Microscope photograph (4× objective) of a membrane that a urine sample was filtered through. The image covers about 1.5 × 1.1 mm of the membrane.
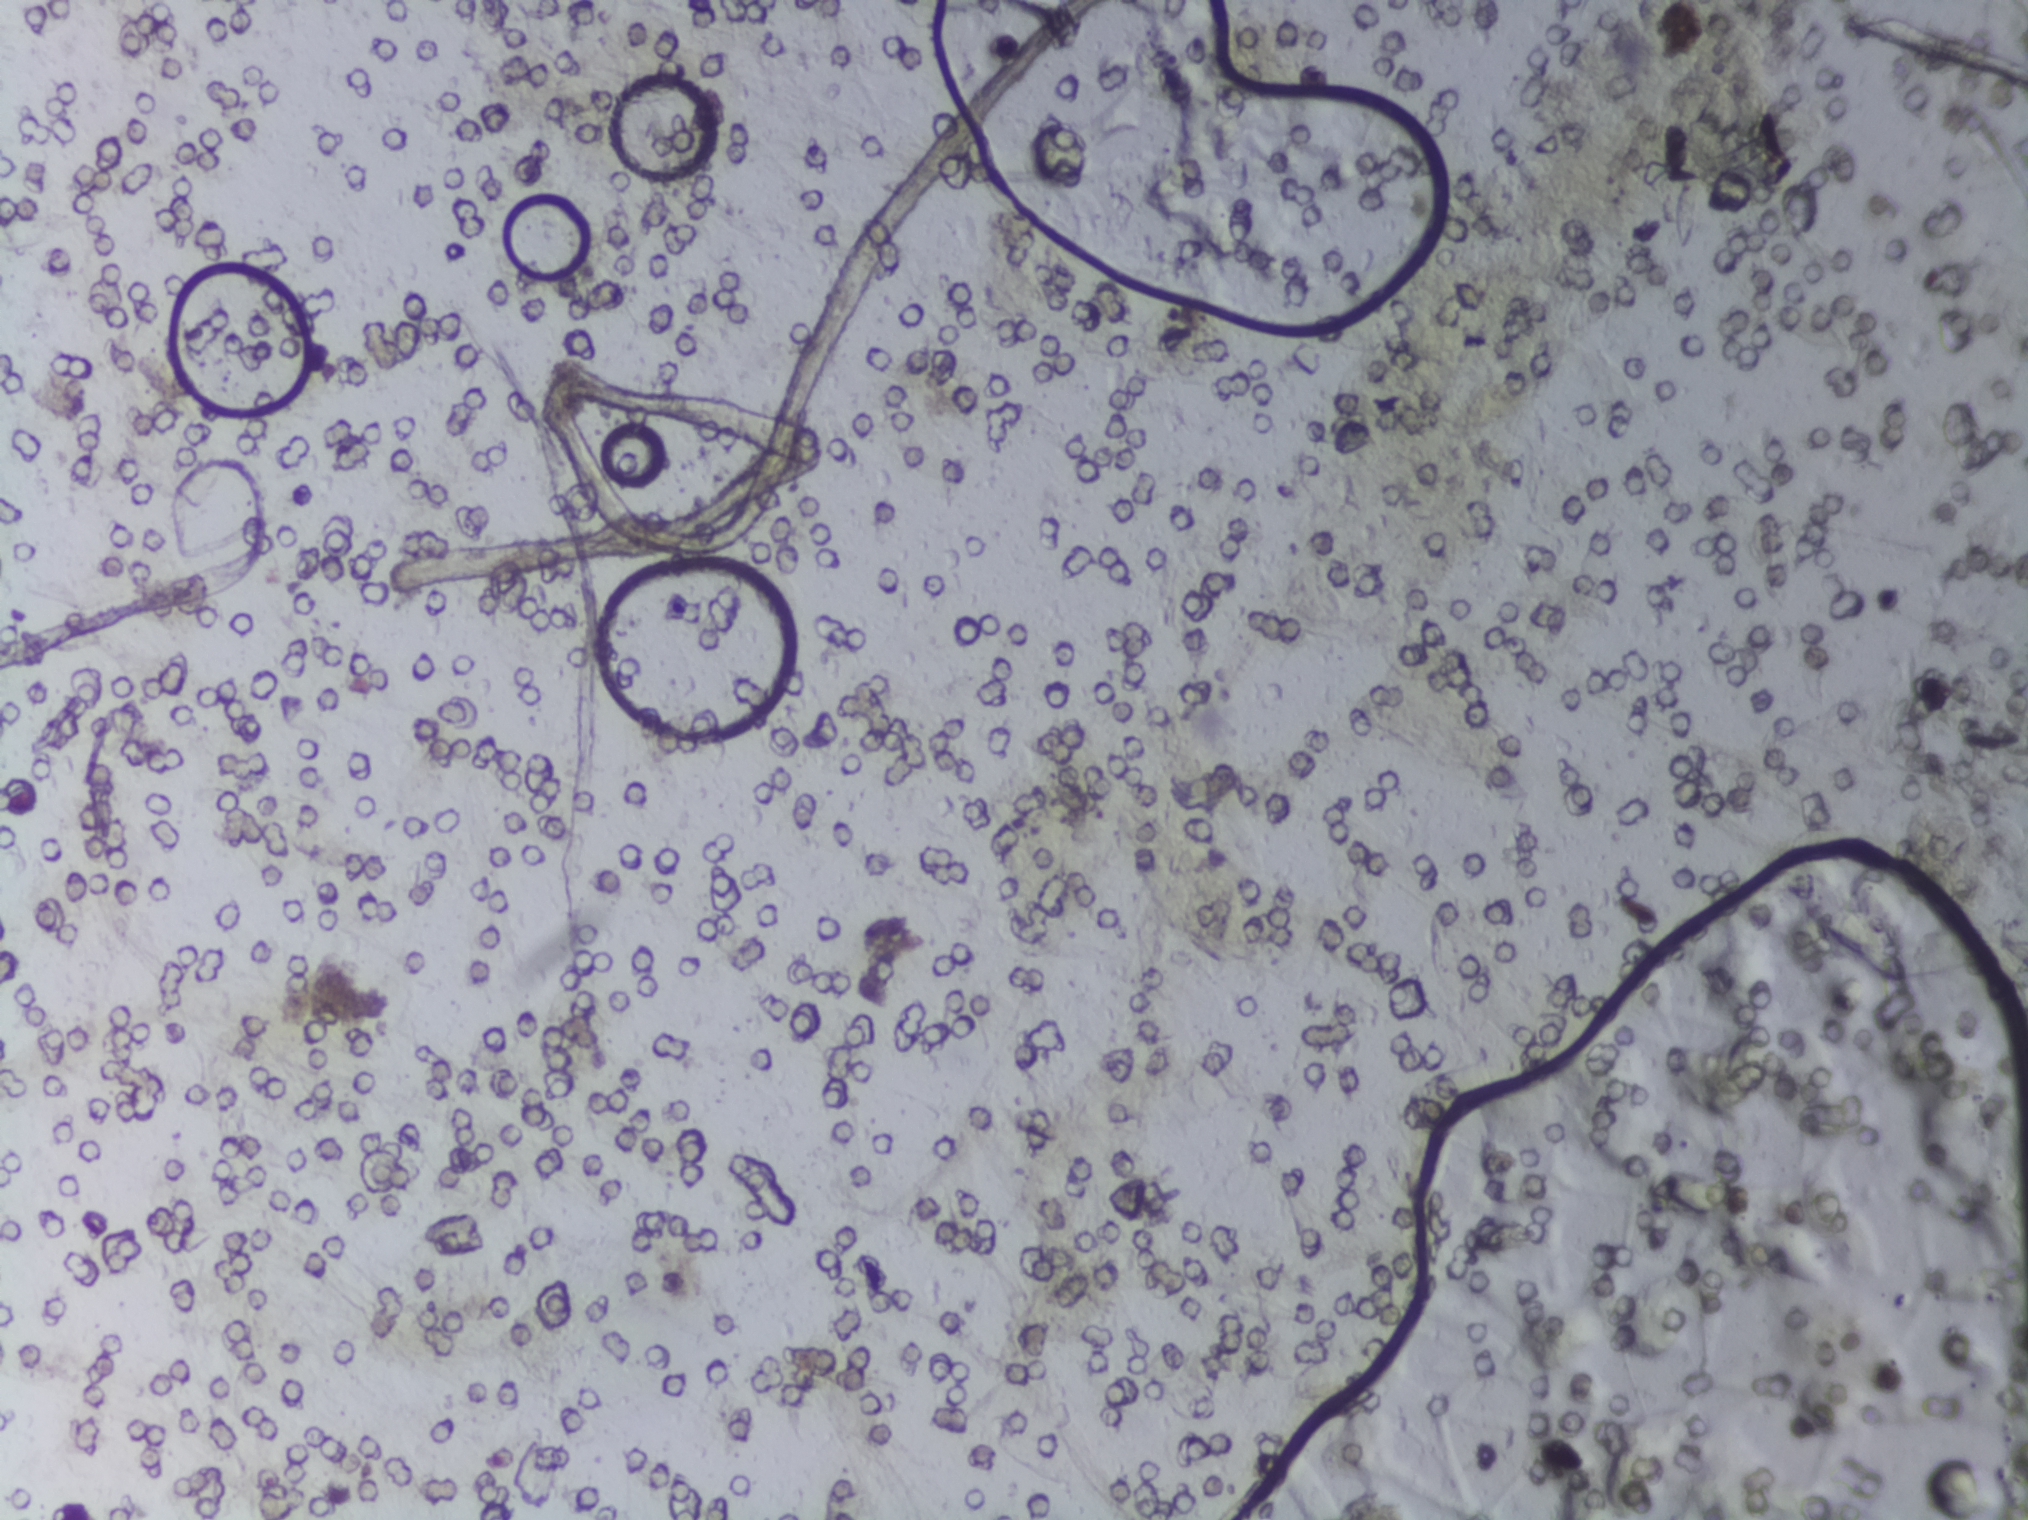
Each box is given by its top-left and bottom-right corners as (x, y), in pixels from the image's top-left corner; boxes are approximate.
The expert annotation marks no Schistosoma egg in this field of view.